One field of view of a urine filter membrane, 4× objective, 2028 × 1520 pixels.
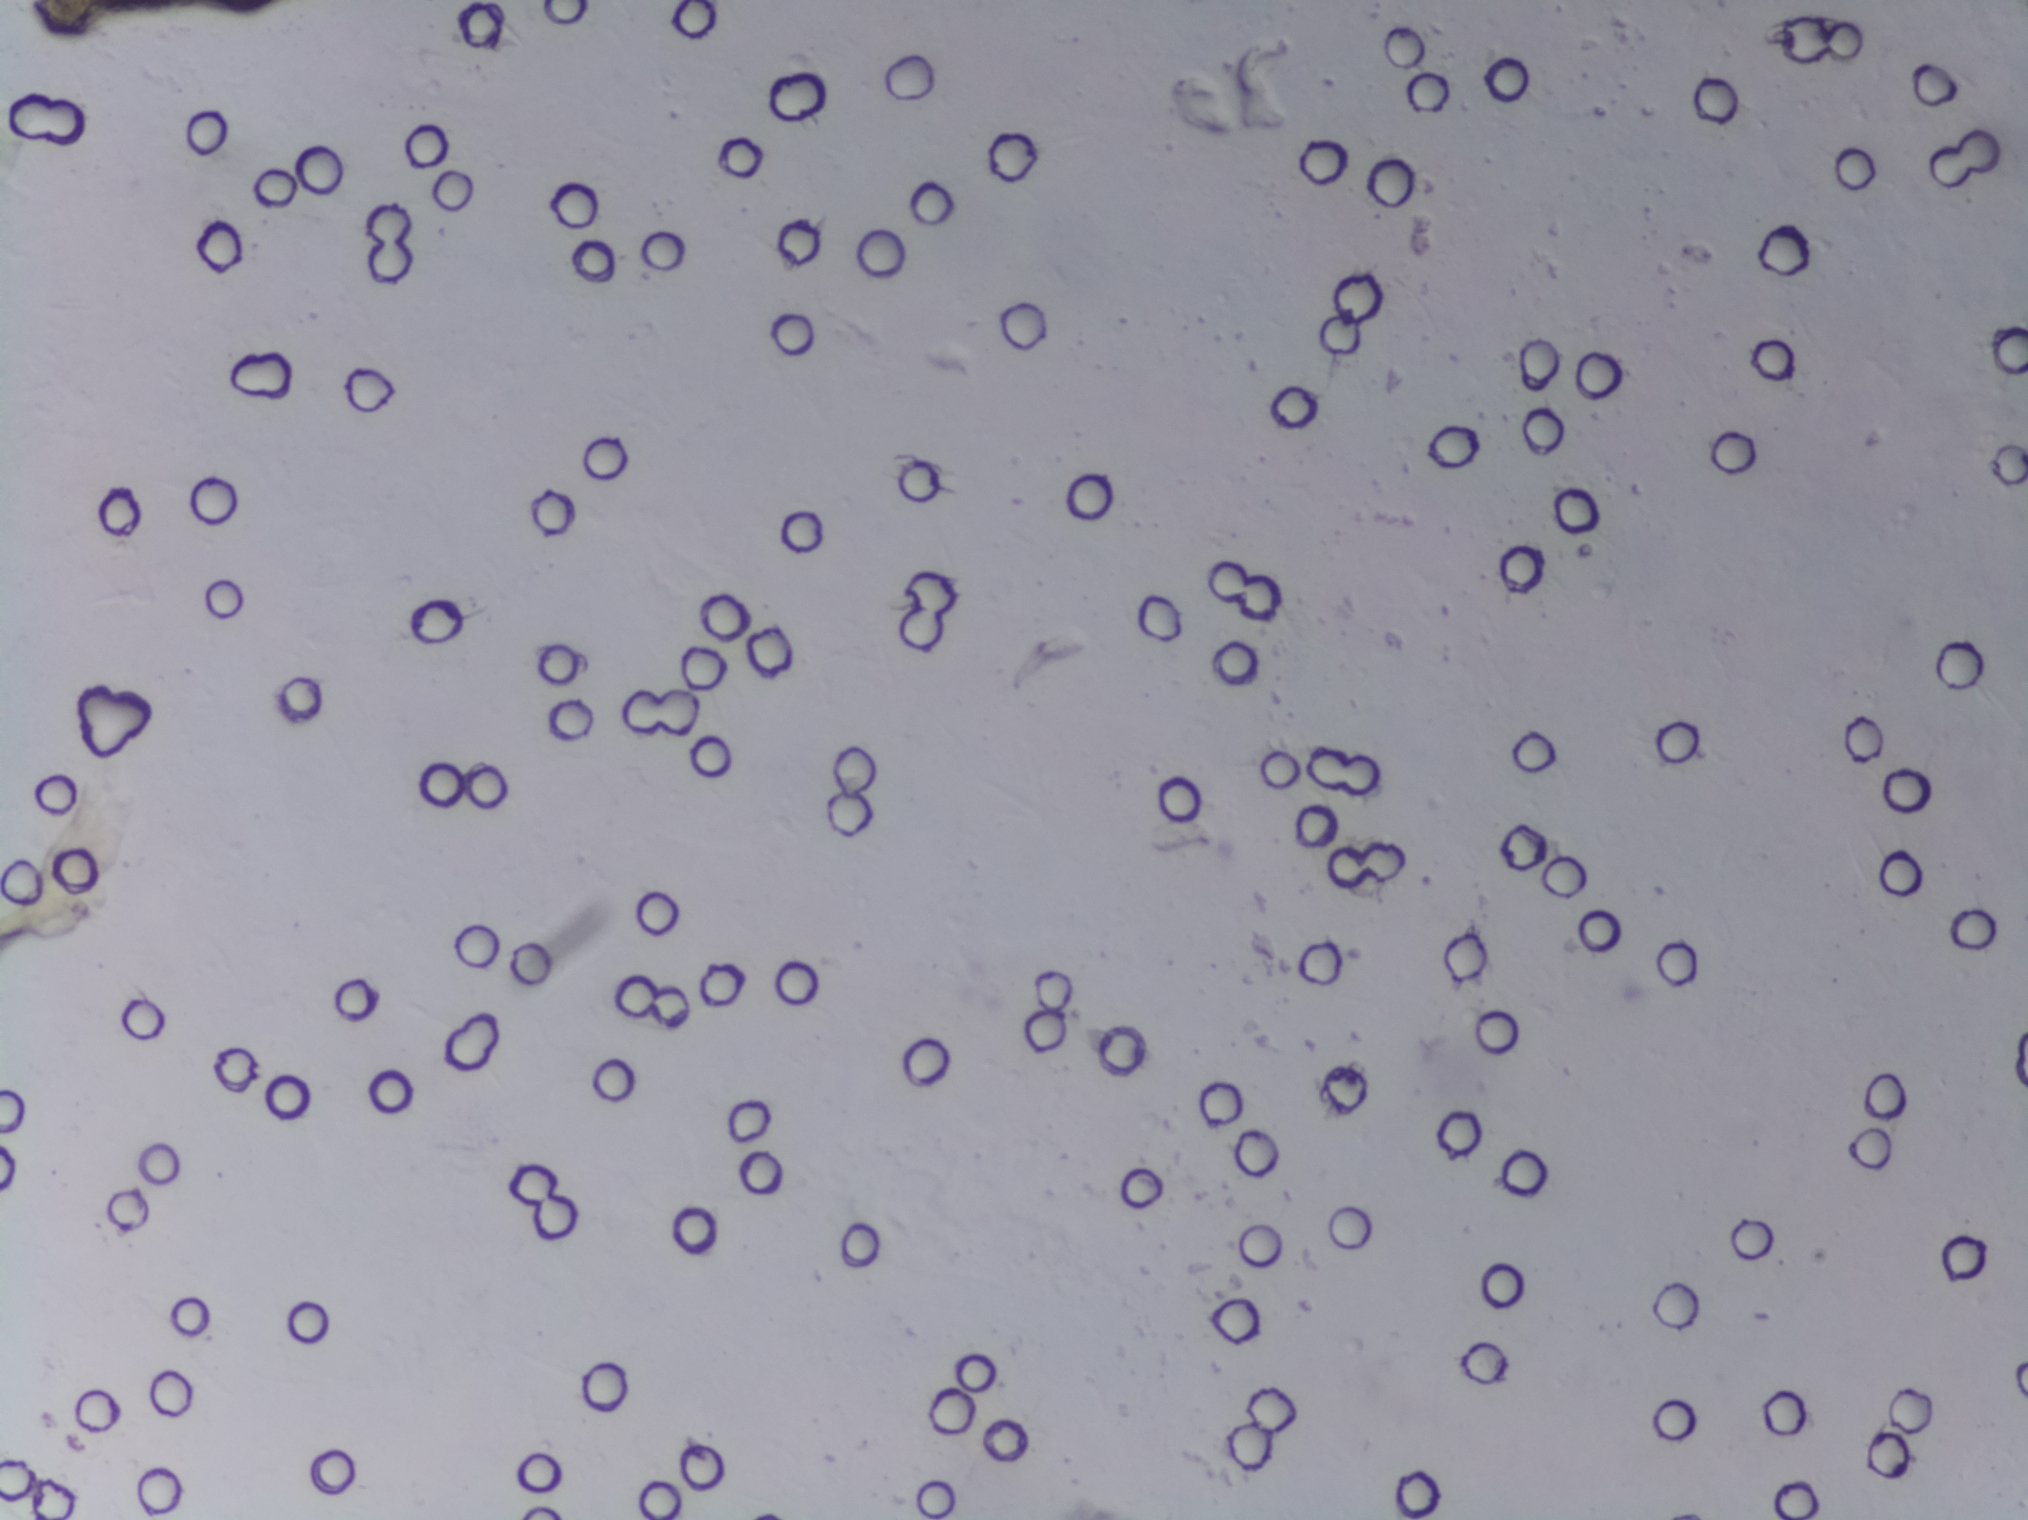
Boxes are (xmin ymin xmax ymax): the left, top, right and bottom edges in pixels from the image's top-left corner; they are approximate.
The expert annotation outlines no Schistosoma egg in this image.